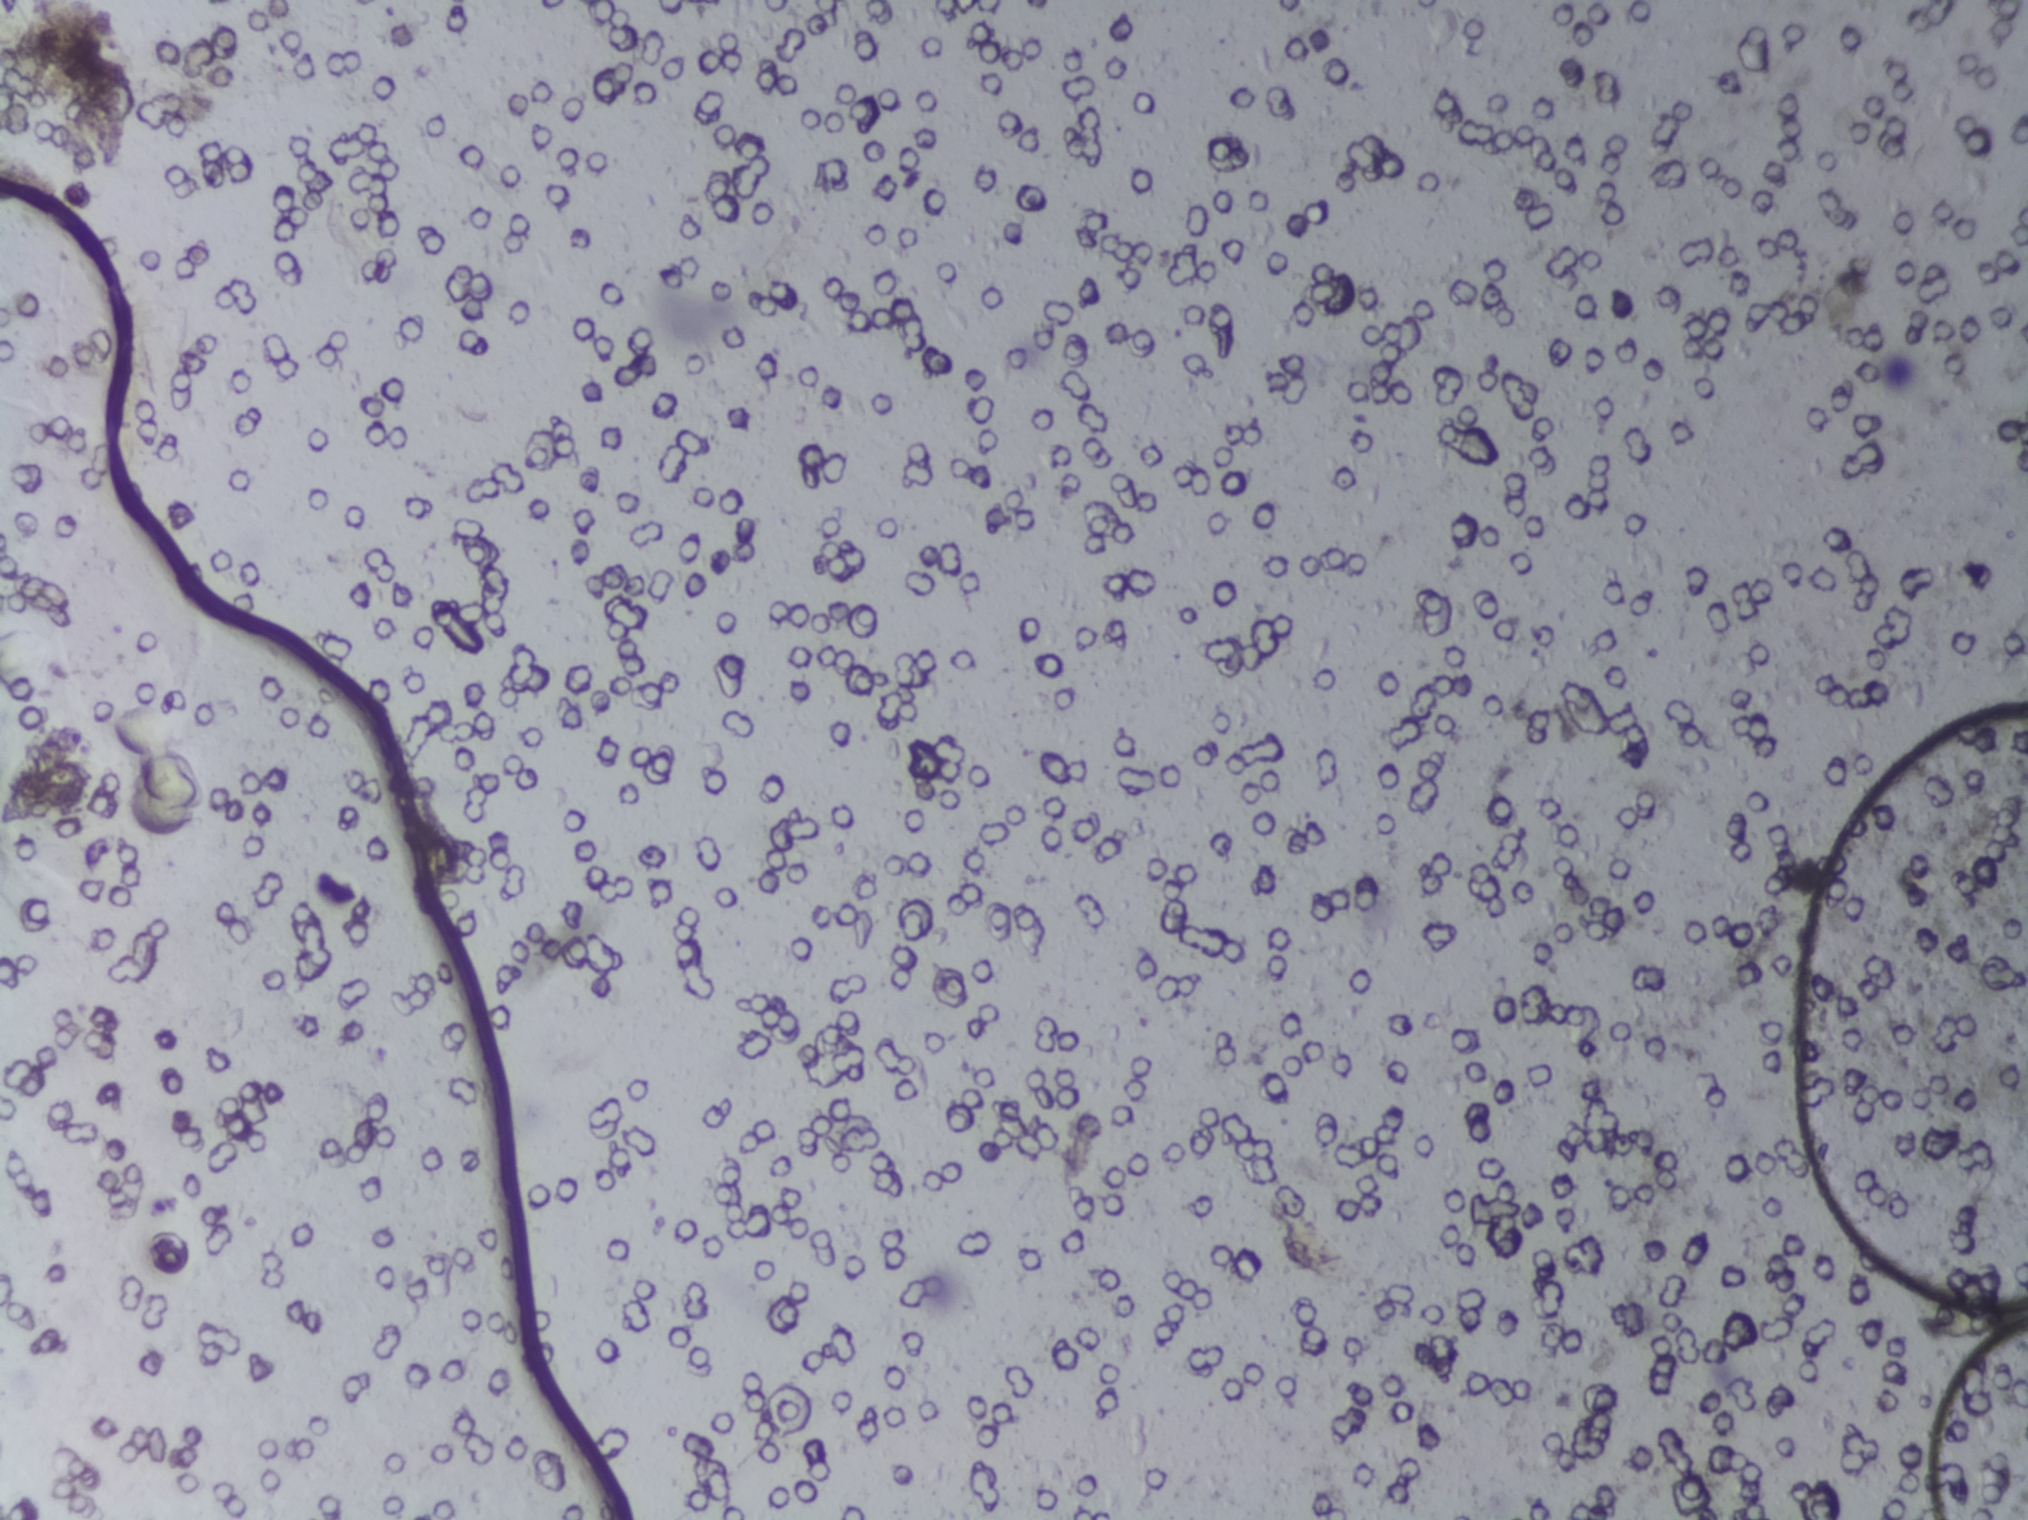
One field of view of a urine filter membrane, 4× objective, 2028 × 1520 pixels.
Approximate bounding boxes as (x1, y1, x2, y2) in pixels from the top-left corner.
Schistosoma eggs are outlined in one area of this image: (0, 0, 54, 85) (reaching the left and top edges of the frame). Marked pixels, not the box around them: about 0.1% of the image. An outlined area can hold more than one egg.